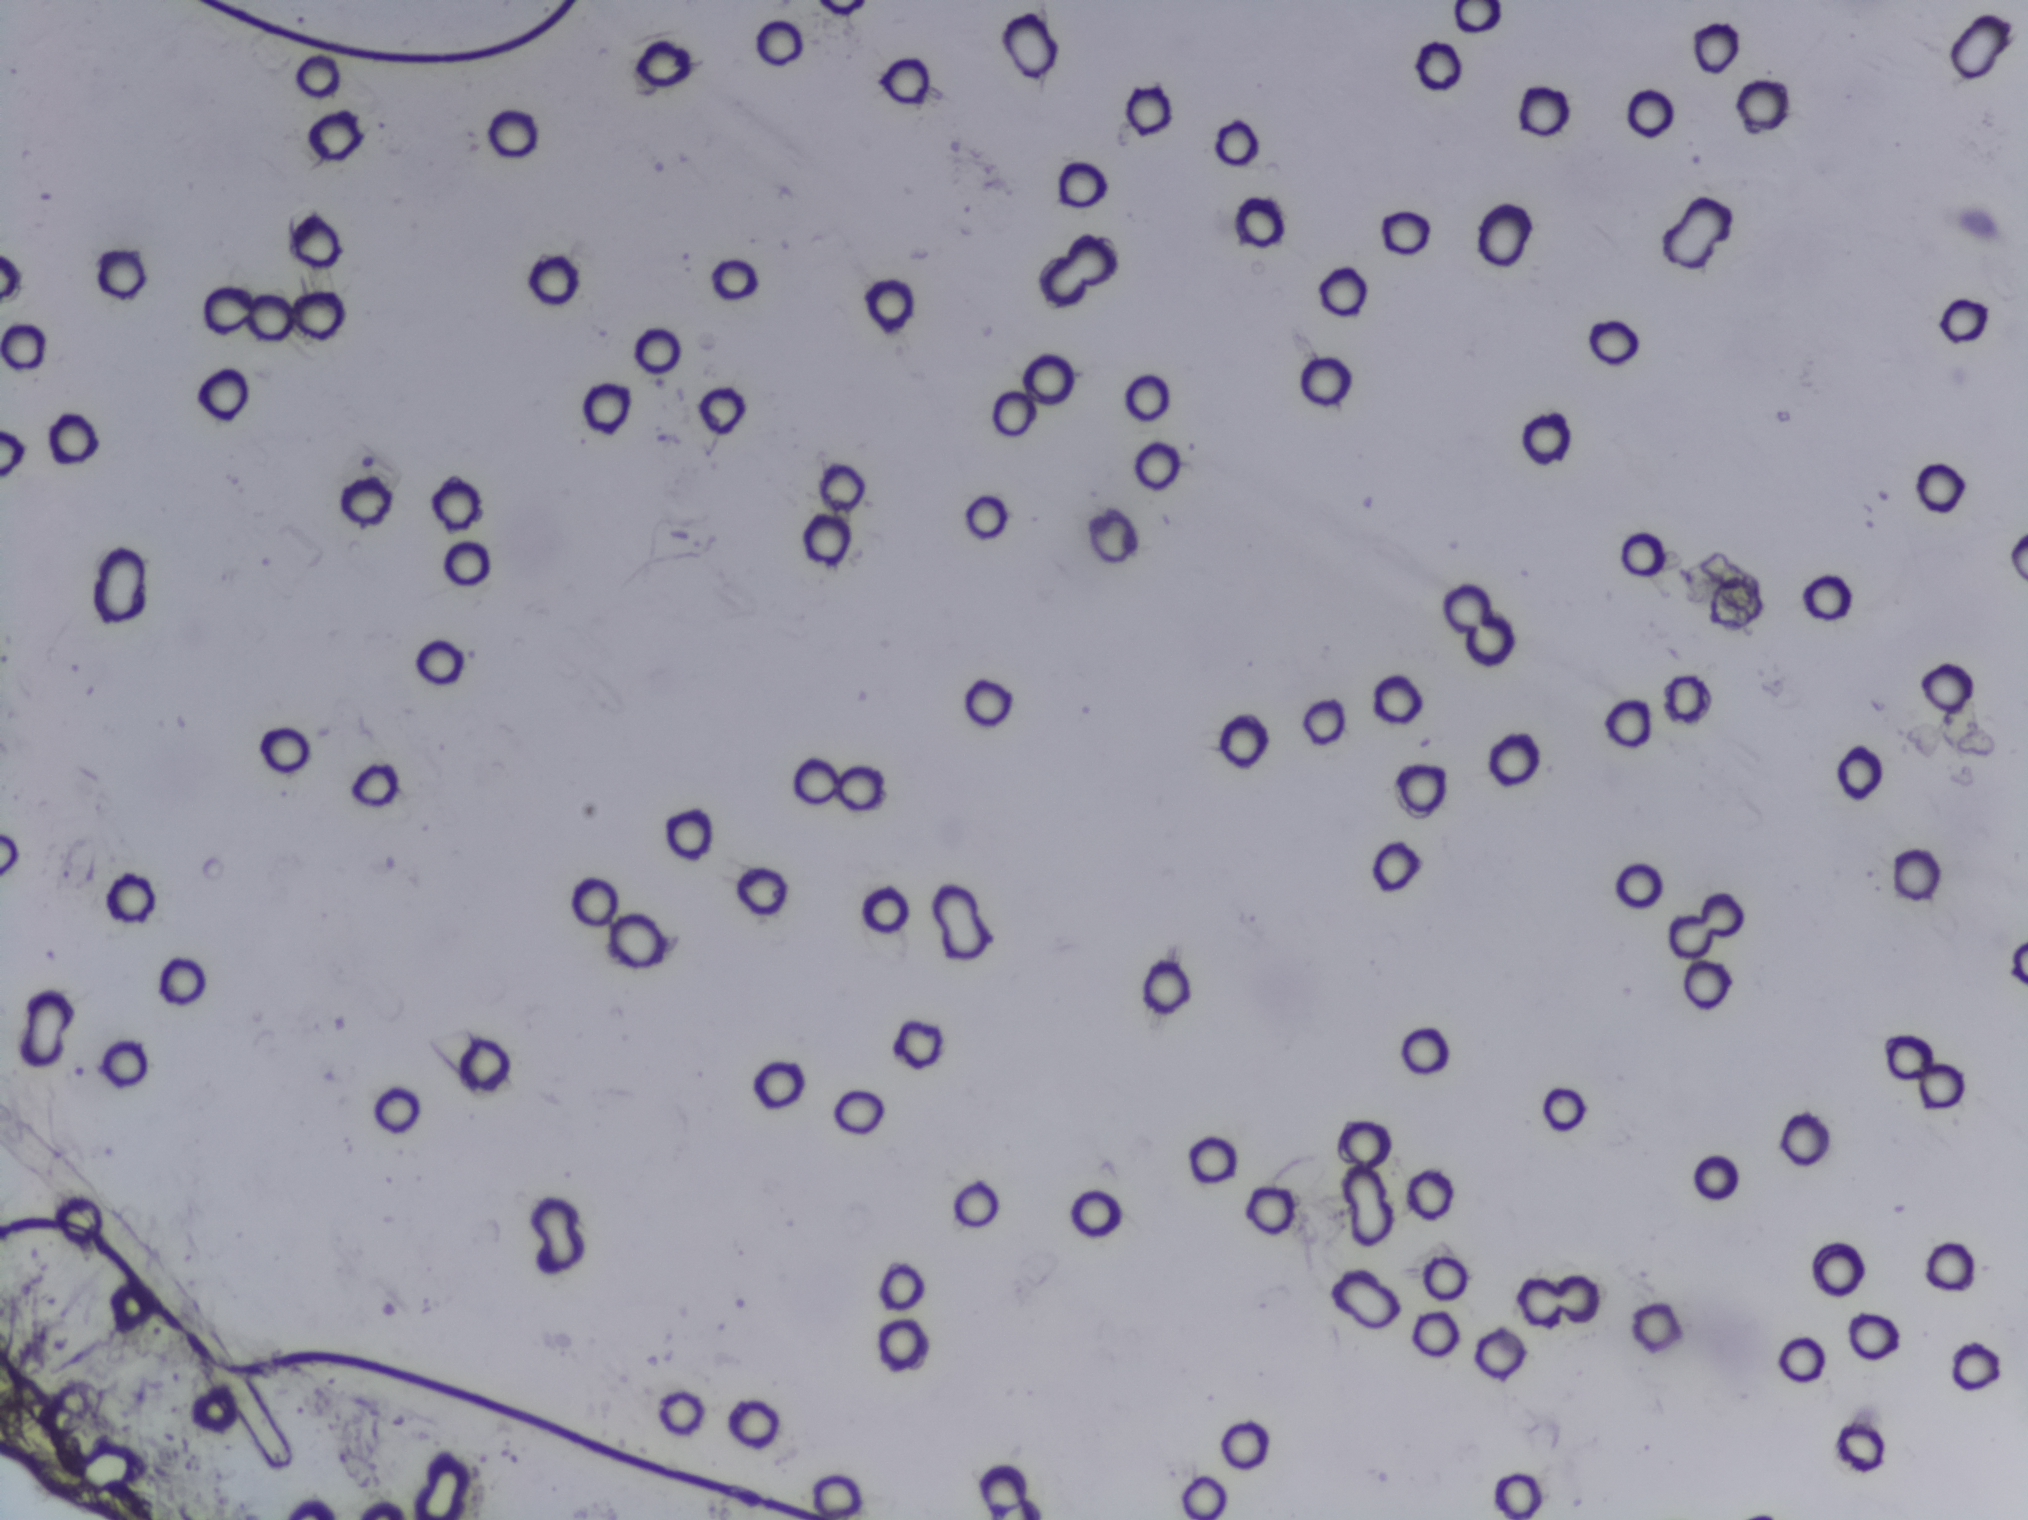
Urine filtration membrane under a 4× objective, photographed by an automated digital microscope.
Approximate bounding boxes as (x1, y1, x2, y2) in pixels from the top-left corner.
The expert annotation marks no Schistosoma egg in this field of view.